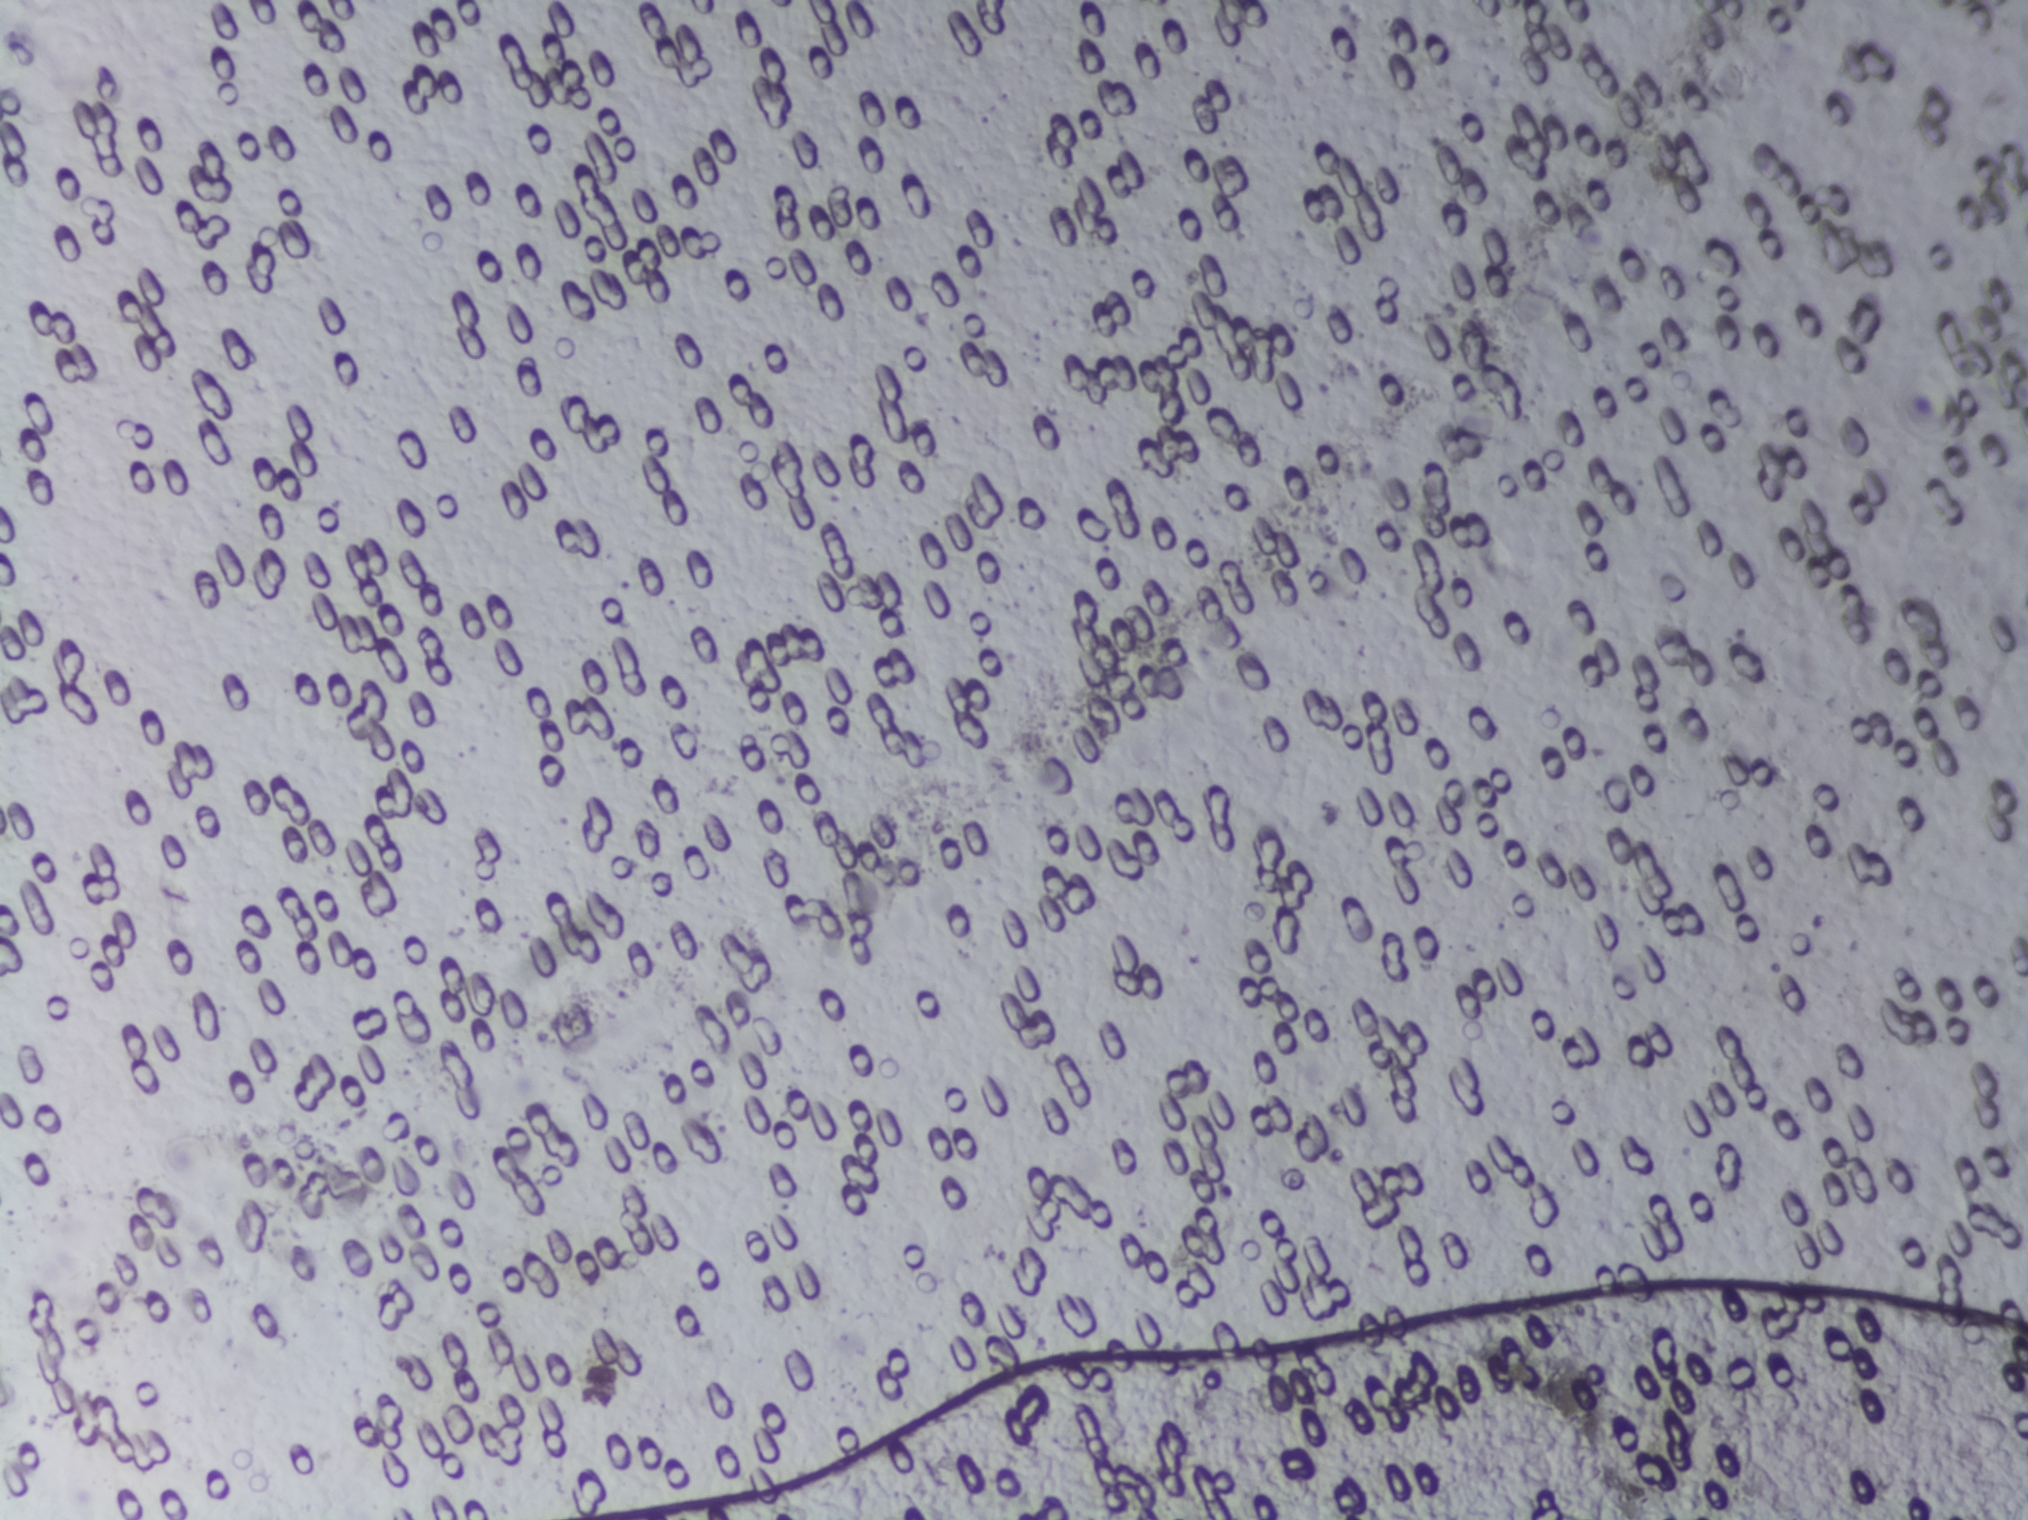
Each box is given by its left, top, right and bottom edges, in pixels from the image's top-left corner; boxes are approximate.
Schistosoma eggs: none outlined.
One field of view of a urine filter membrane, 4× objective, 2028 × 1520 pixels. Field of view: about 1.5 mm wide and 1.1 mm high.